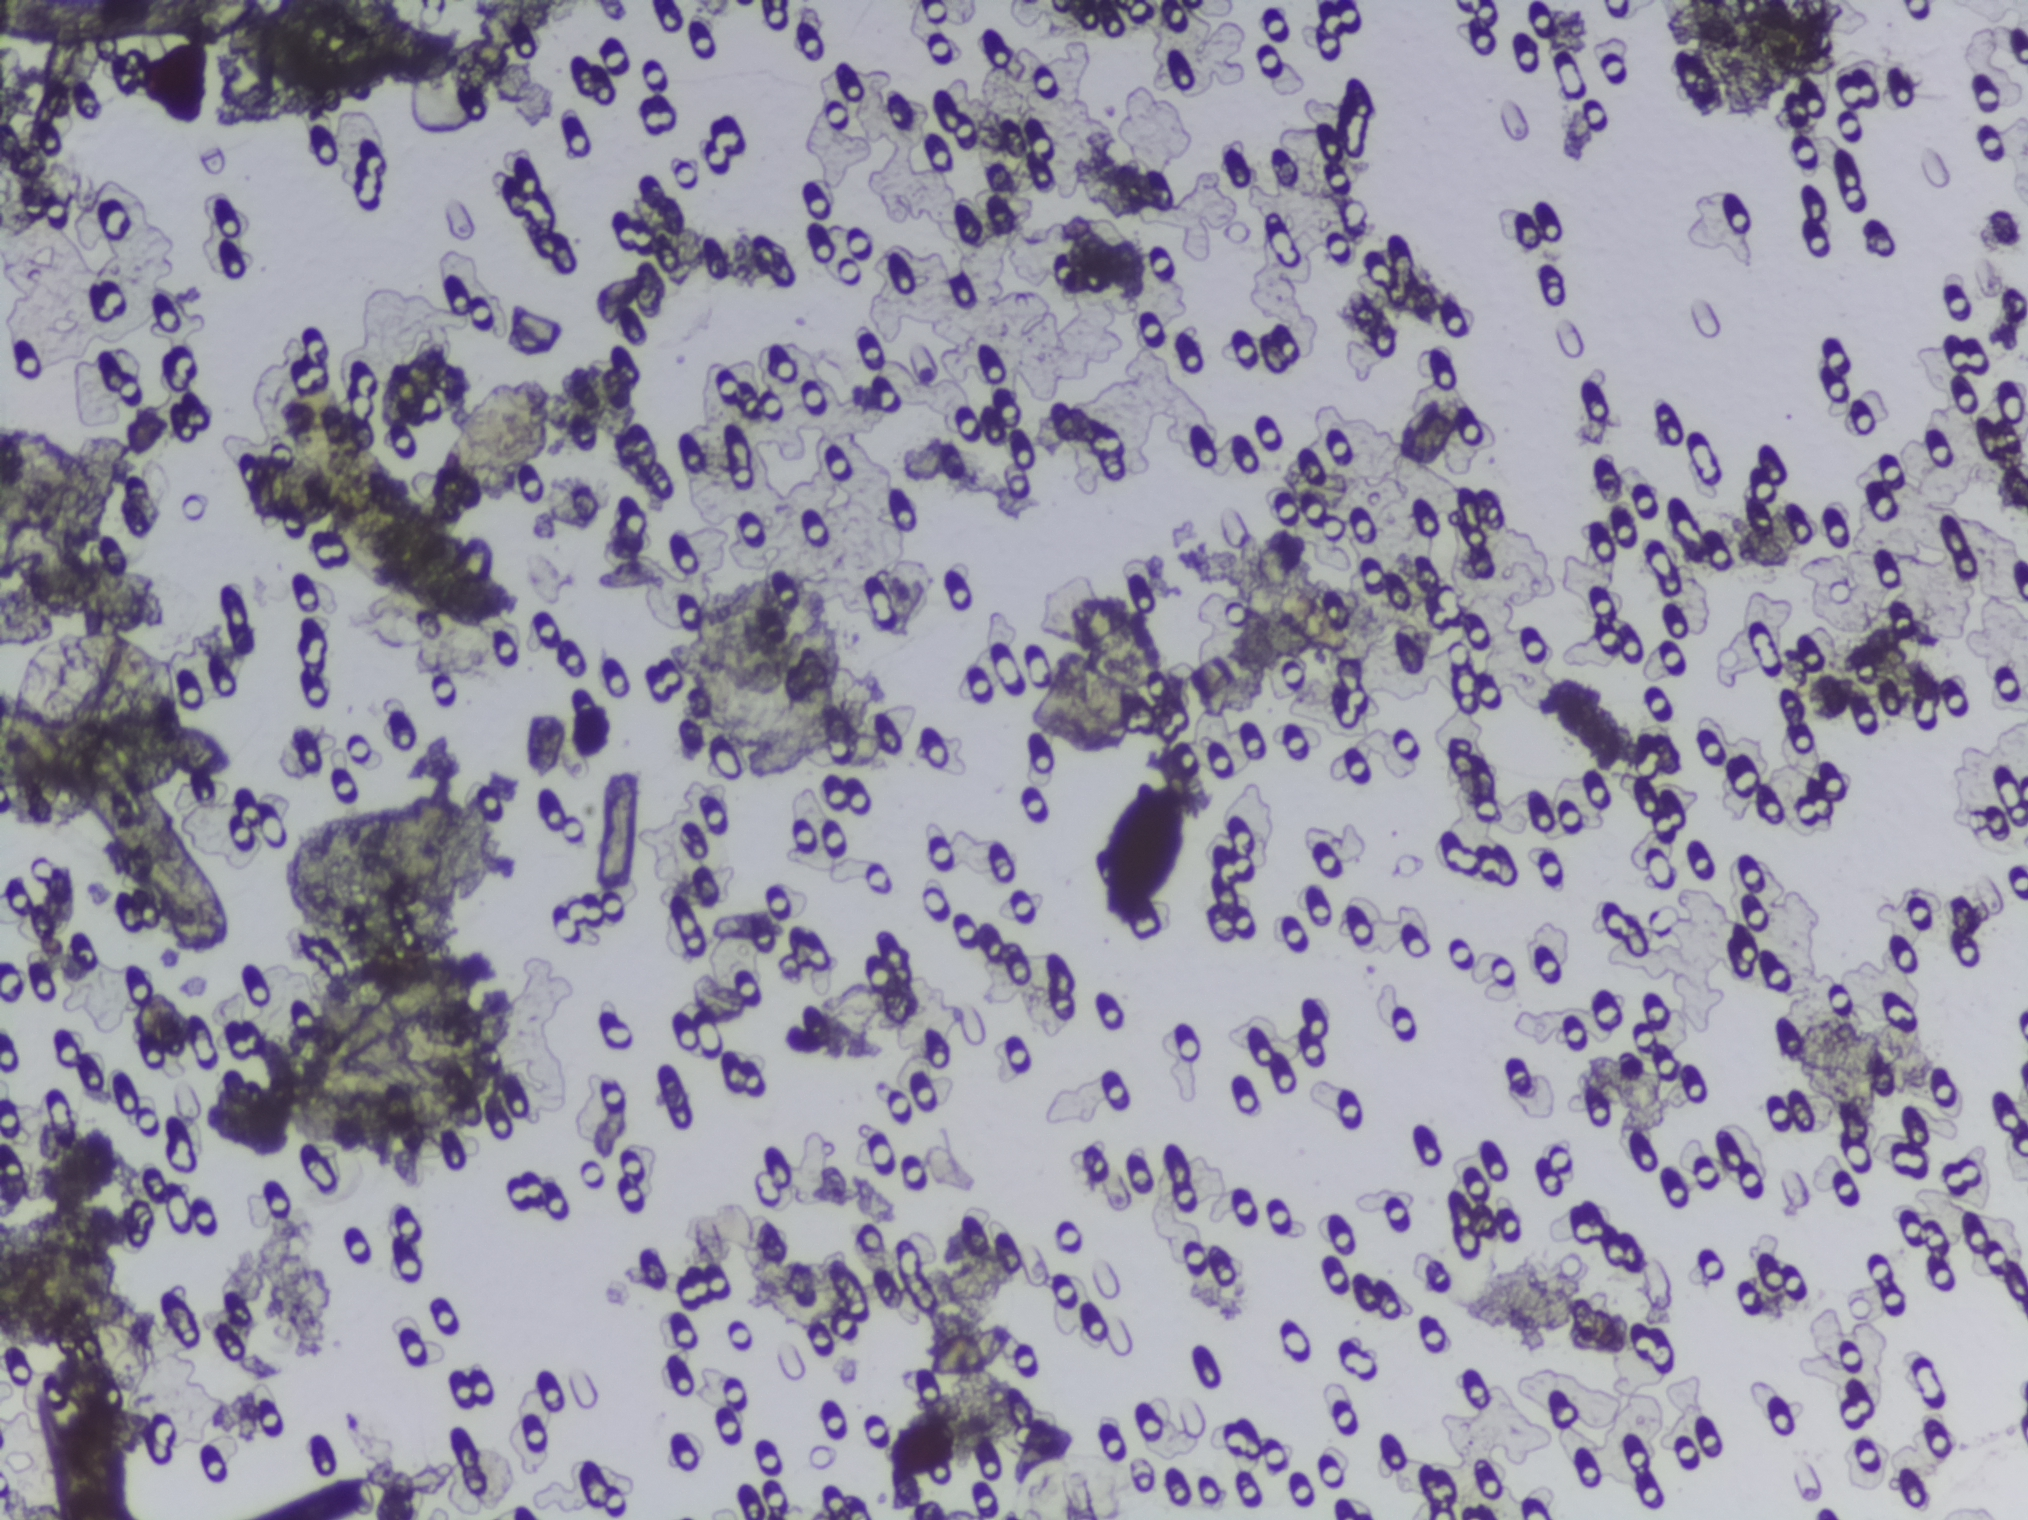
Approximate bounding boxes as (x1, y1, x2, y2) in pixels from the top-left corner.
Schistosoma eggs, outlined areas: (1093, 777, 1188, 926). The marked pixels themselves, not the box around them, cover about 0.3% of the image. Eggs that touch can end up inside the same outlined area.
Urine filtration membrane under a 4× objective, photographed by an automated digital microscope.